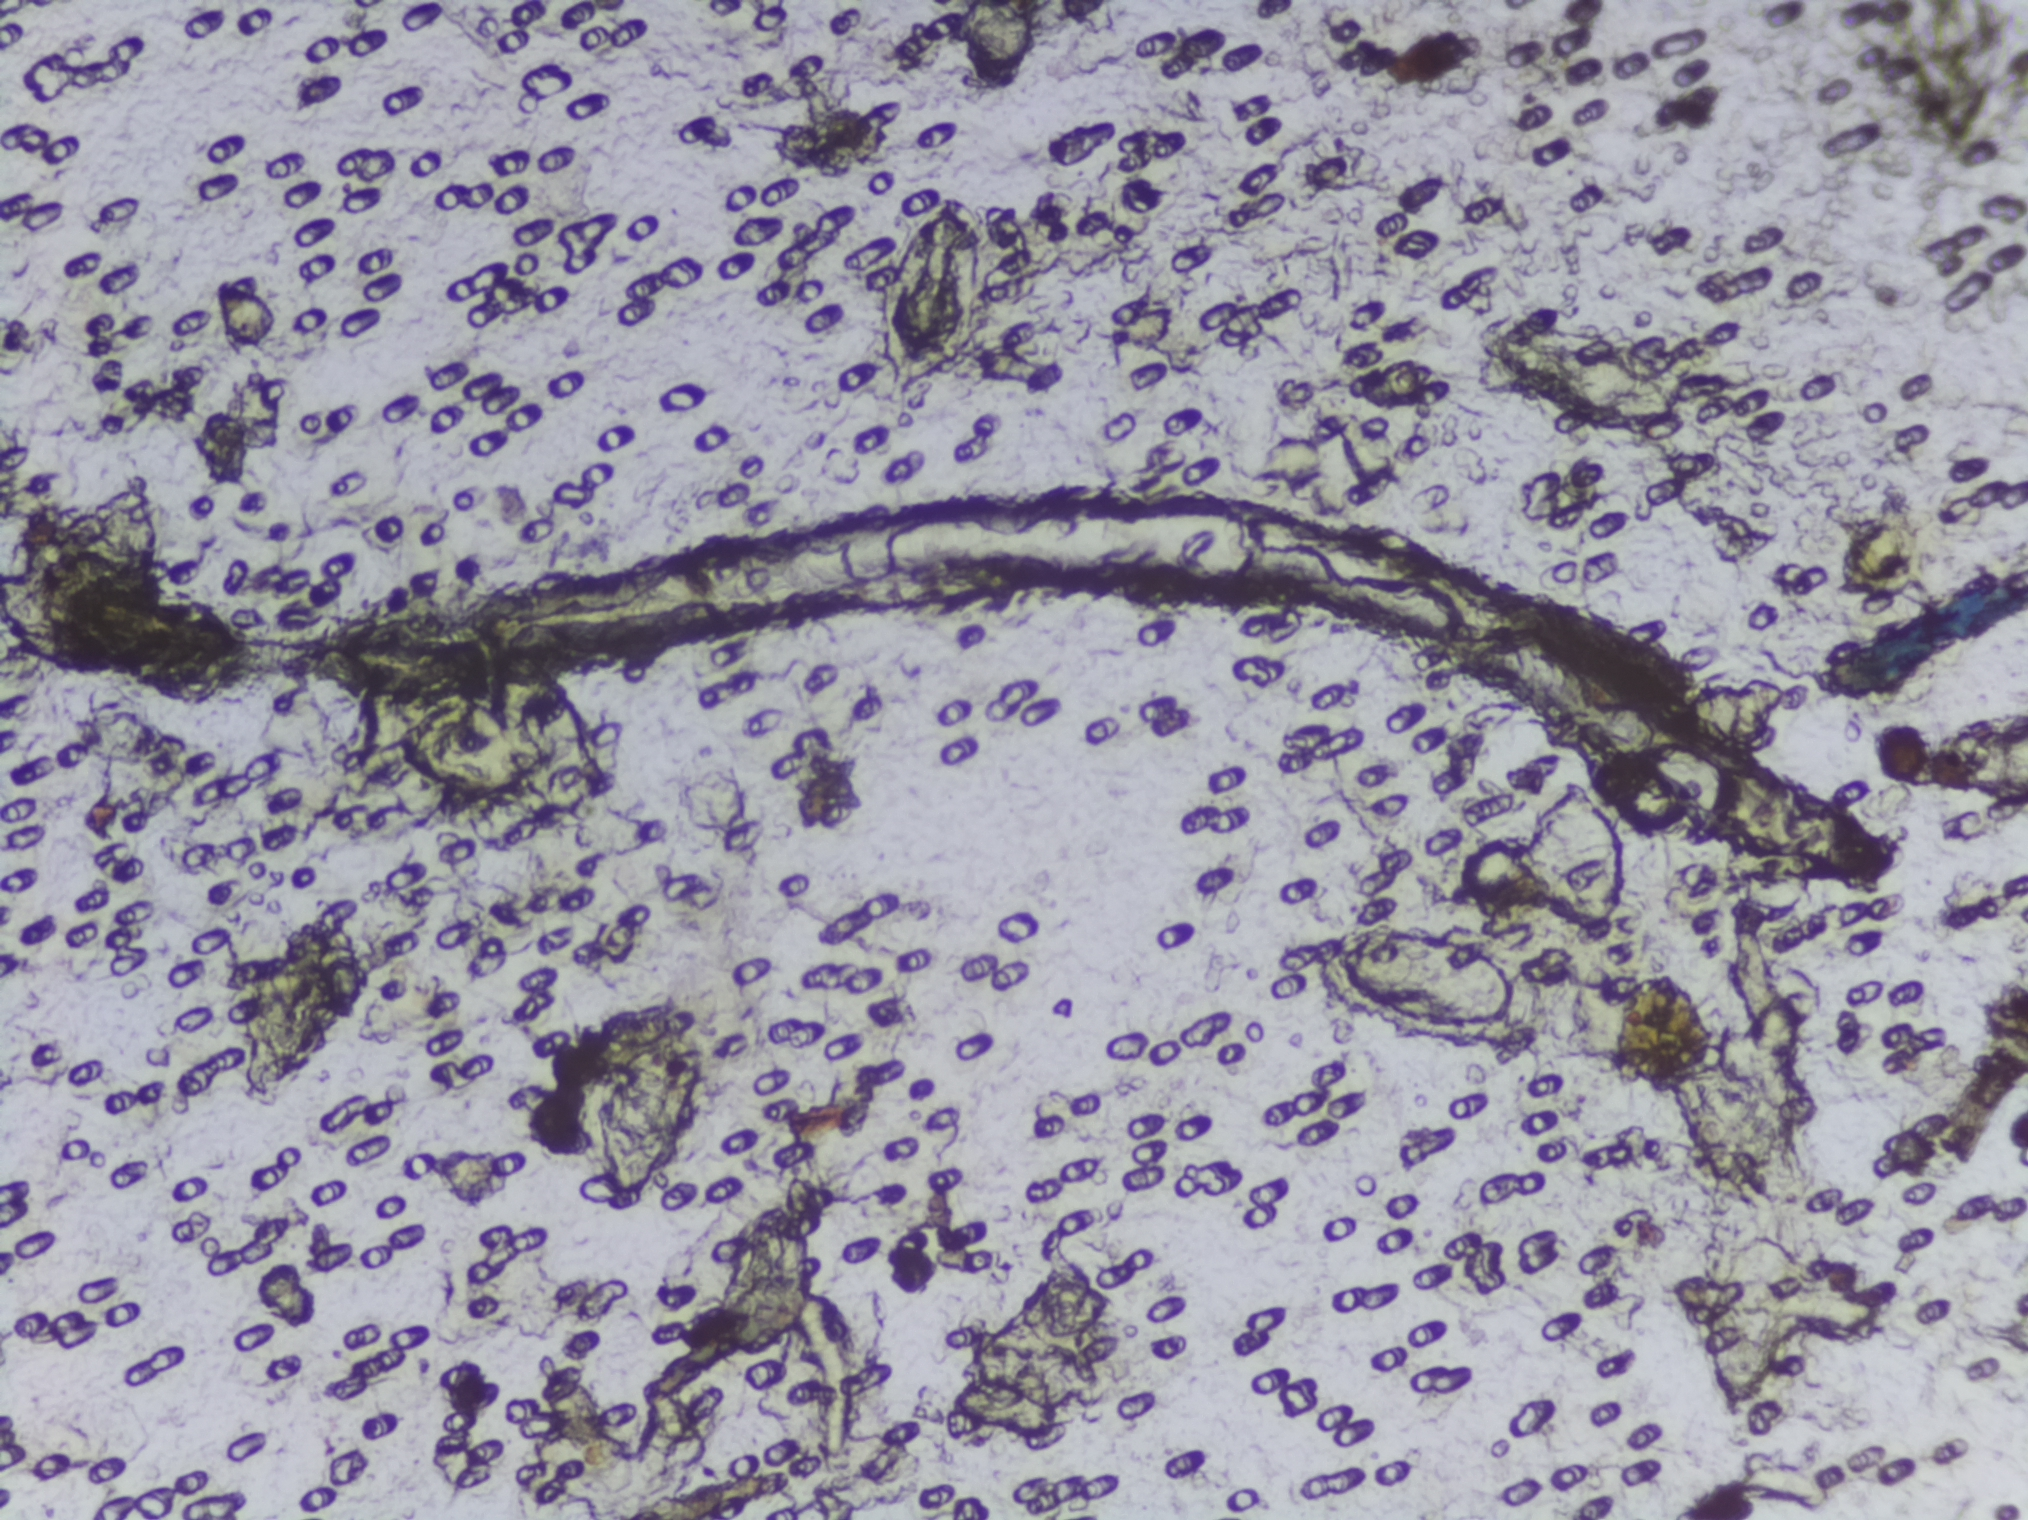
Photomicrograph of a urine filtration membrane, 4× objective. The image covers about 1.5 × 1.1 mm of the membrane.
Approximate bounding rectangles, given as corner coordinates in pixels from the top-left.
The expert annotation outlines Schistosoma eggs at (x1=597, y1=990, x2=719, y2=1201); (x1=714, y1=1193, x2=813, y2=1357); (x1=853, y1=188, x2=1007, y2=418); (x1=1309, y1=922, x2=1520, y2=1035); (x1=1469, y1=319, x2=1688, y2=447); (x1=1663, y1=1051, x2=1823, y2=1203); (x1=1701, y1=1229, x2=1811, y2=1420); (x1=1919, y1=689, x2=2027, y2=813) (reaching the right edge of the frame) (left to right). A single outlined area may contain several eggs.